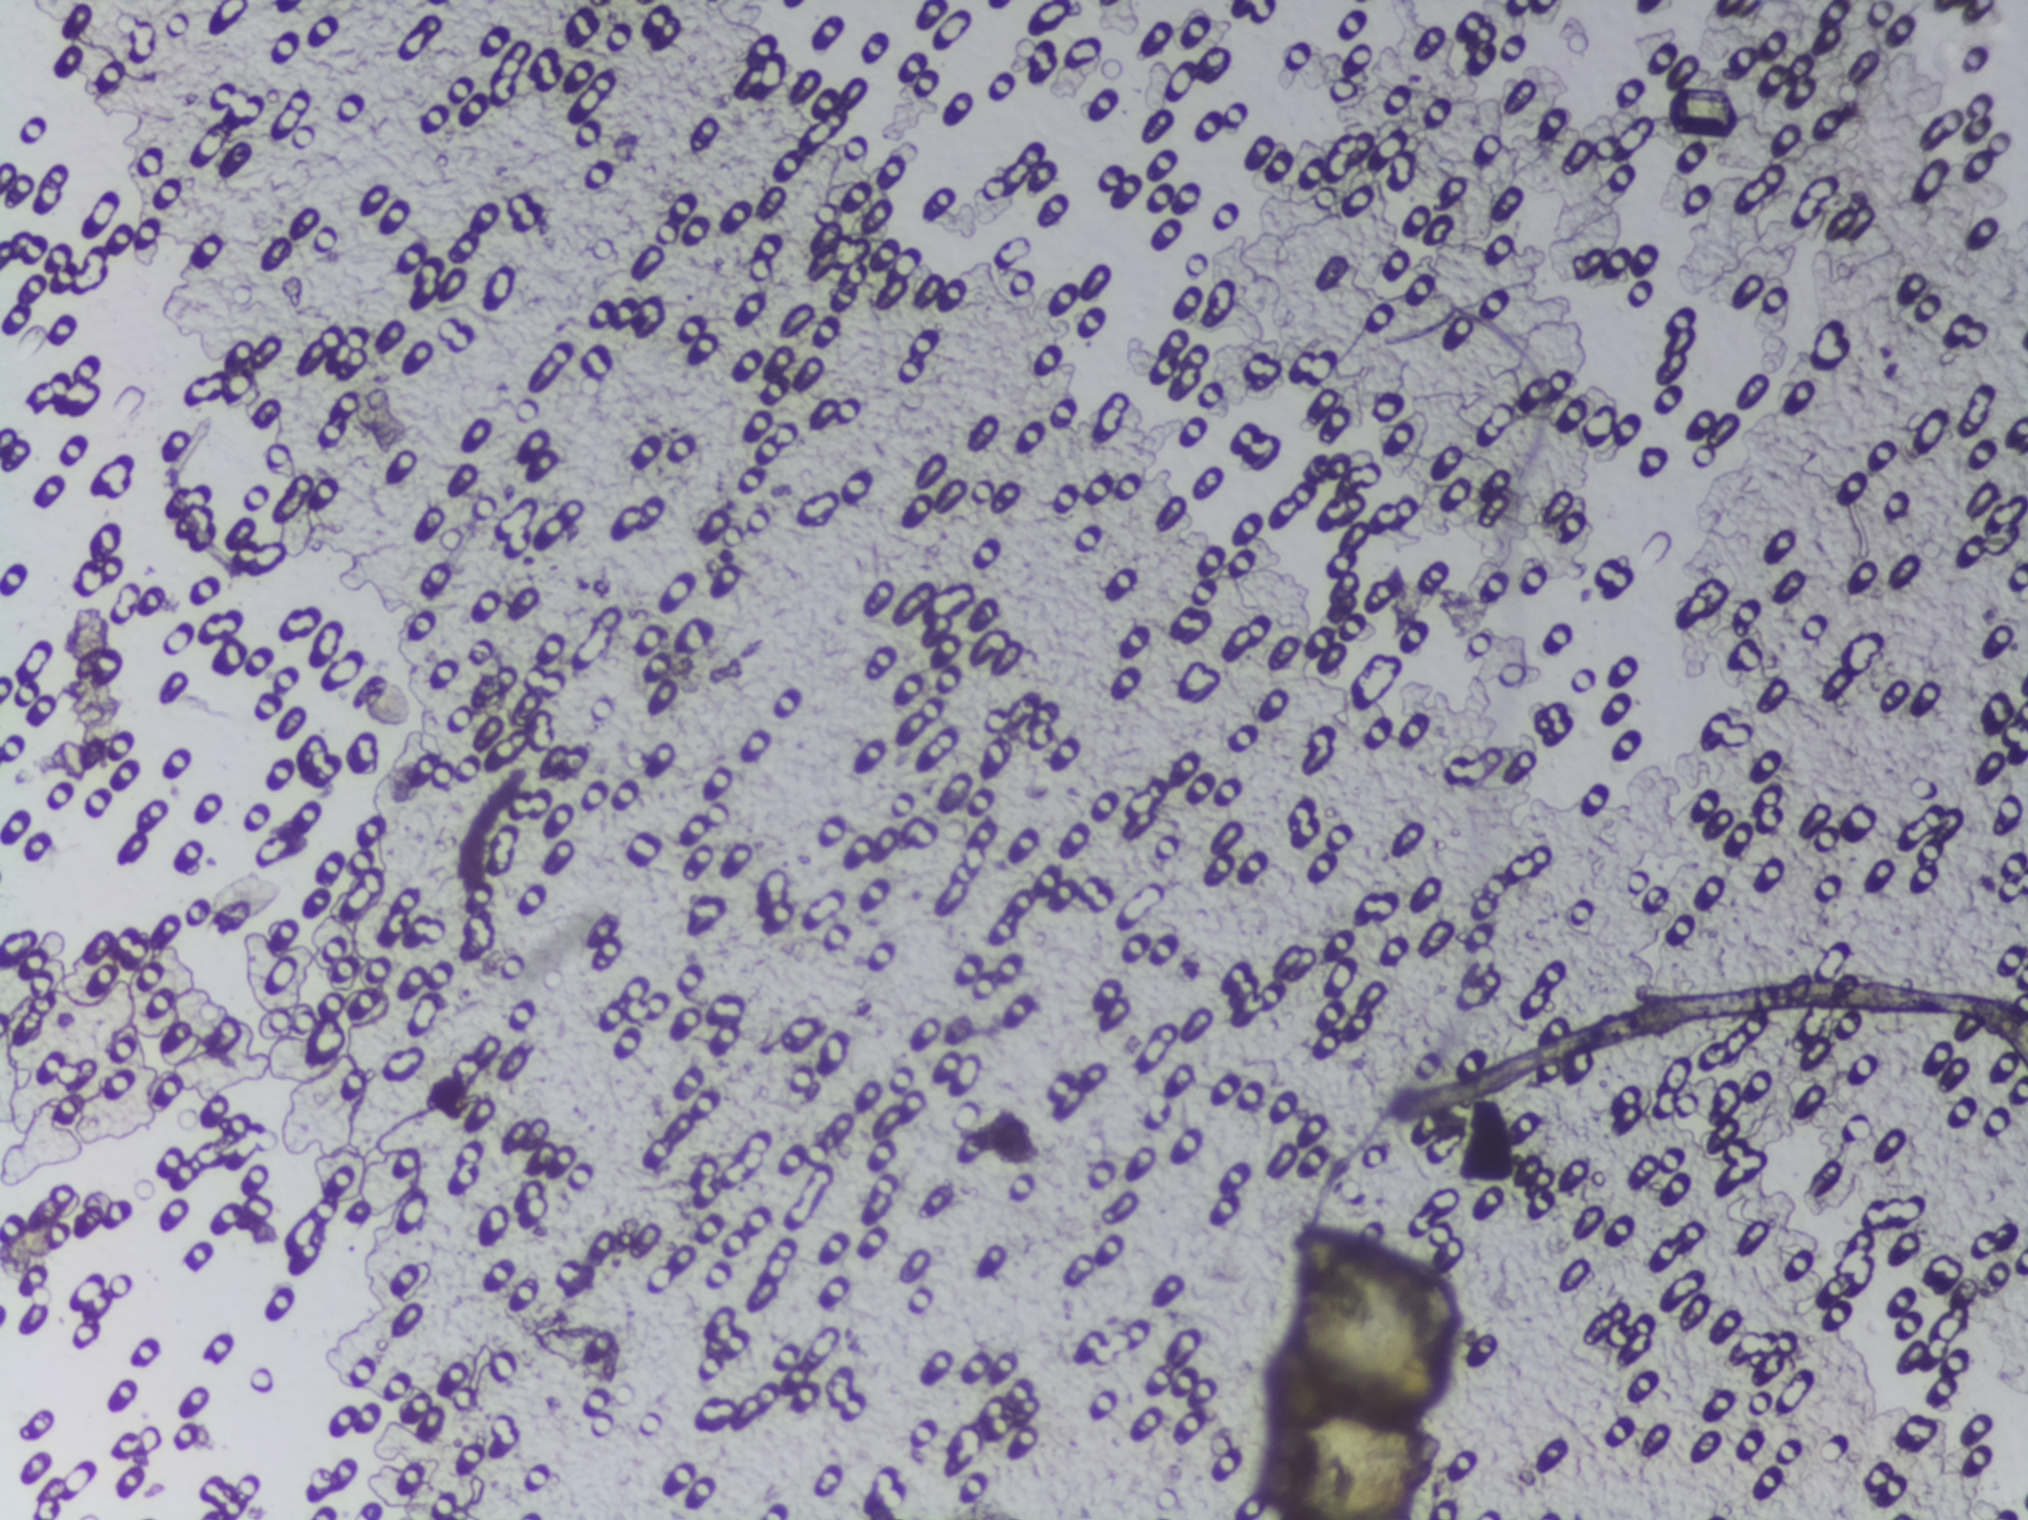
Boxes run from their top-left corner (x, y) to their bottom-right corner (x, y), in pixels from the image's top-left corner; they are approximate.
The expert annotation outlines no Schistosoma egg in this image.
Urine filtration membrane under a 4× objective, photographed by an automated digital microscope.